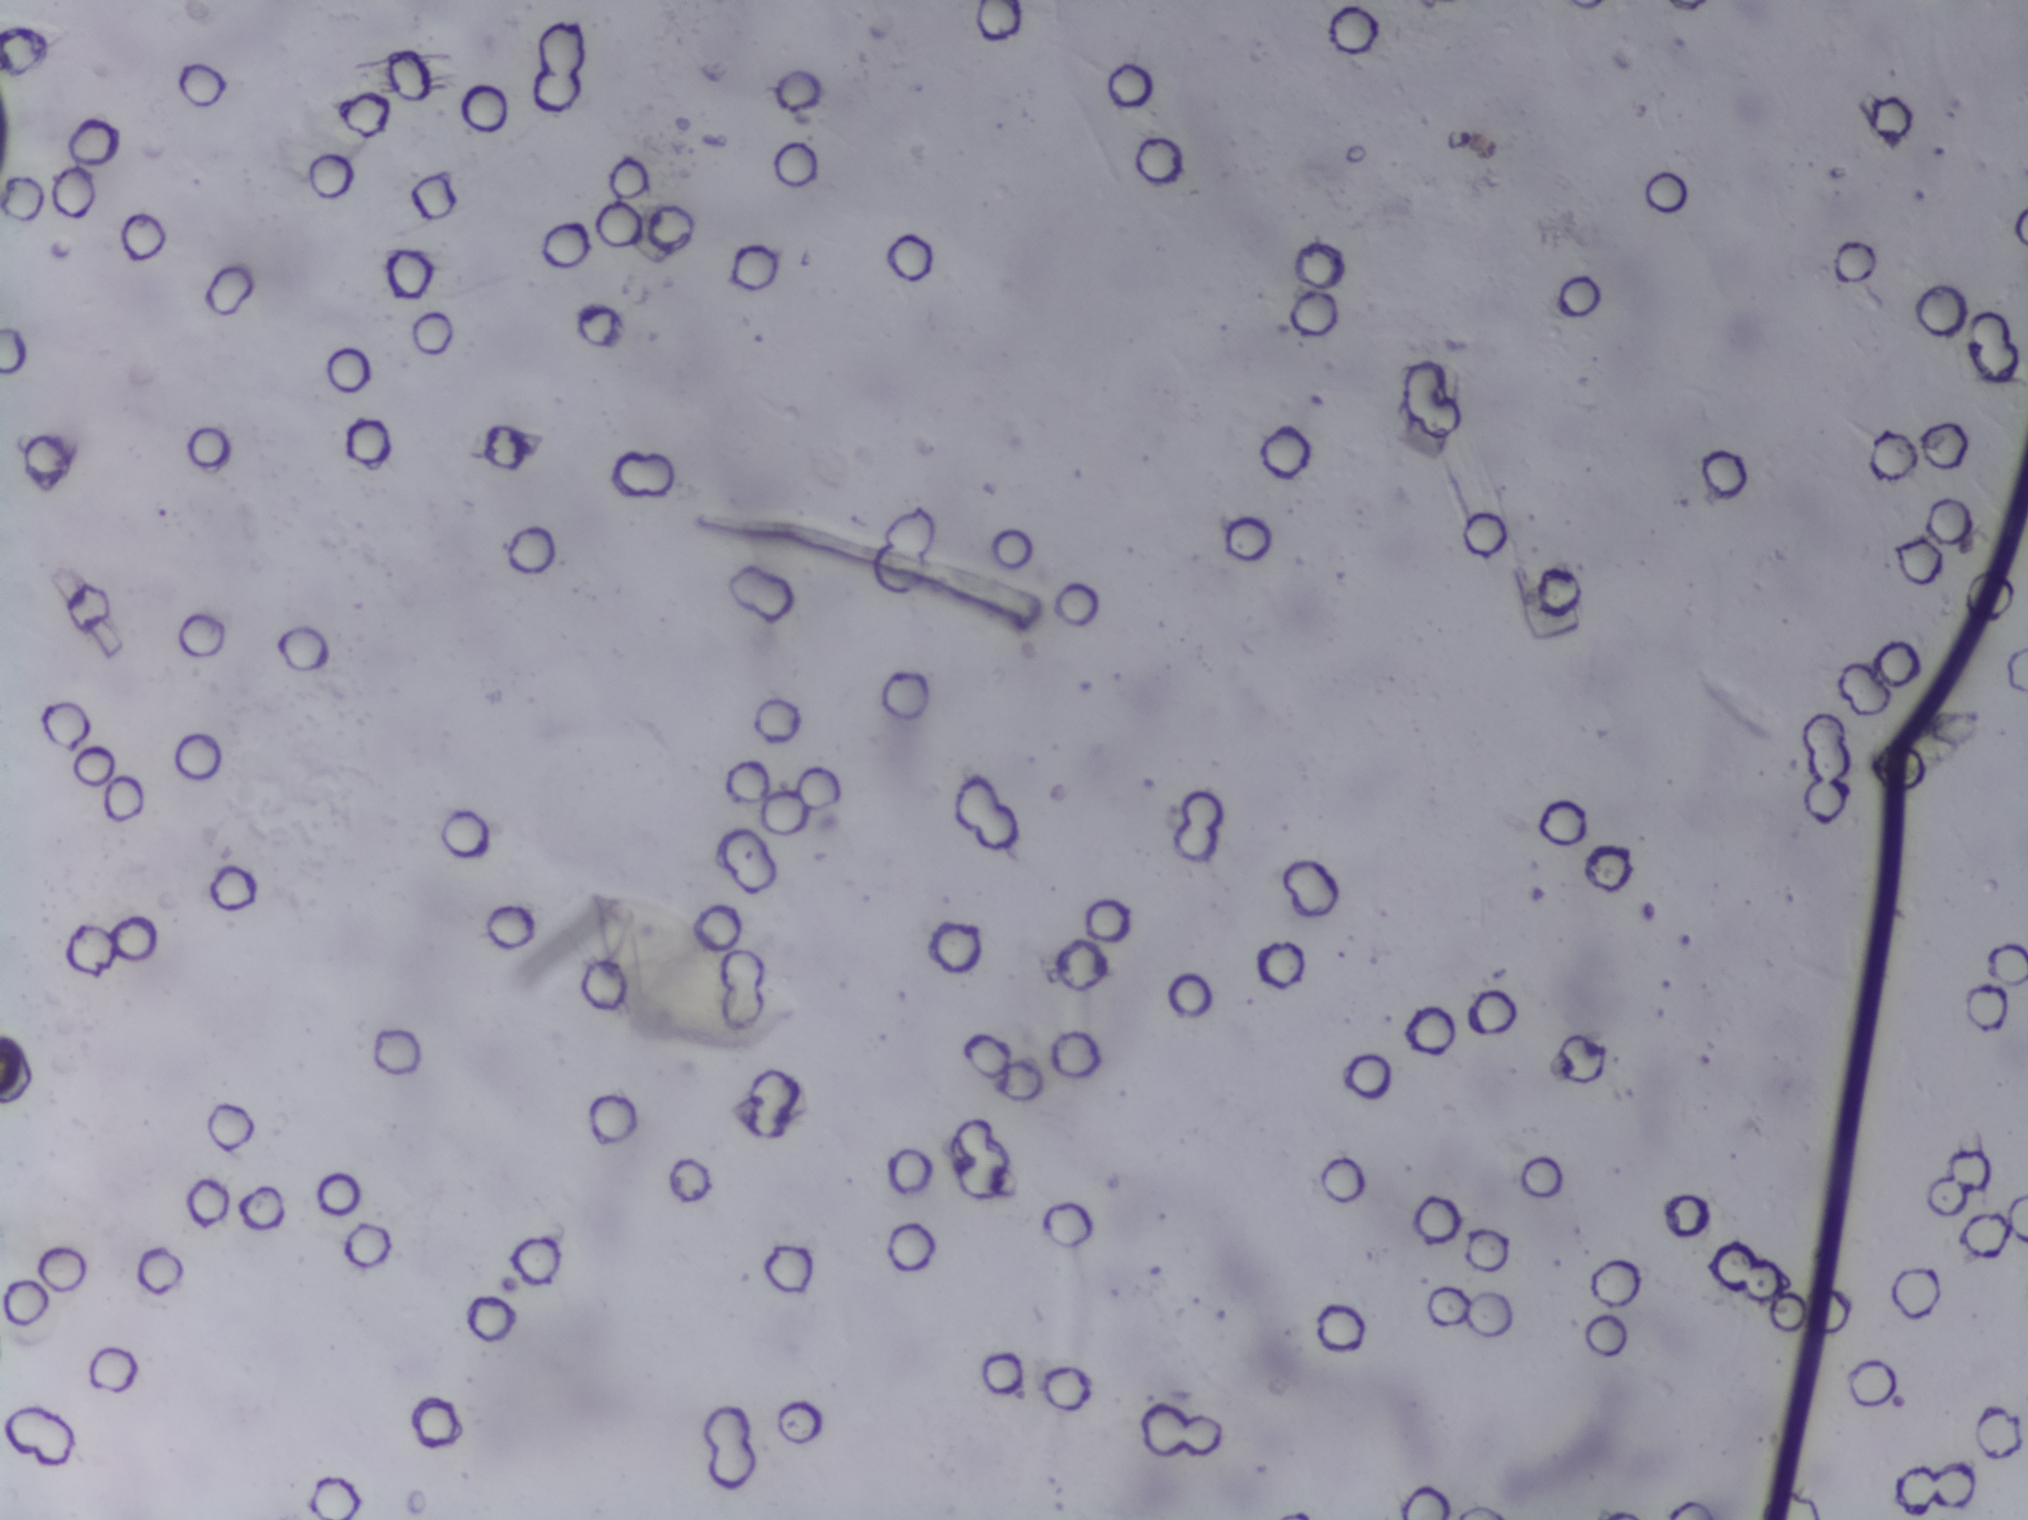
One field of view of a urine filter membrane, 4× objective, 2028 × 1520 pixels.
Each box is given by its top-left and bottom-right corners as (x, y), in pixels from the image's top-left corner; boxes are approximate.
Schistosoma eggs are outlined in one area of this image: top-left (583, 885), bottom-right (776, 1048). A single outlined area may contain several eggs.